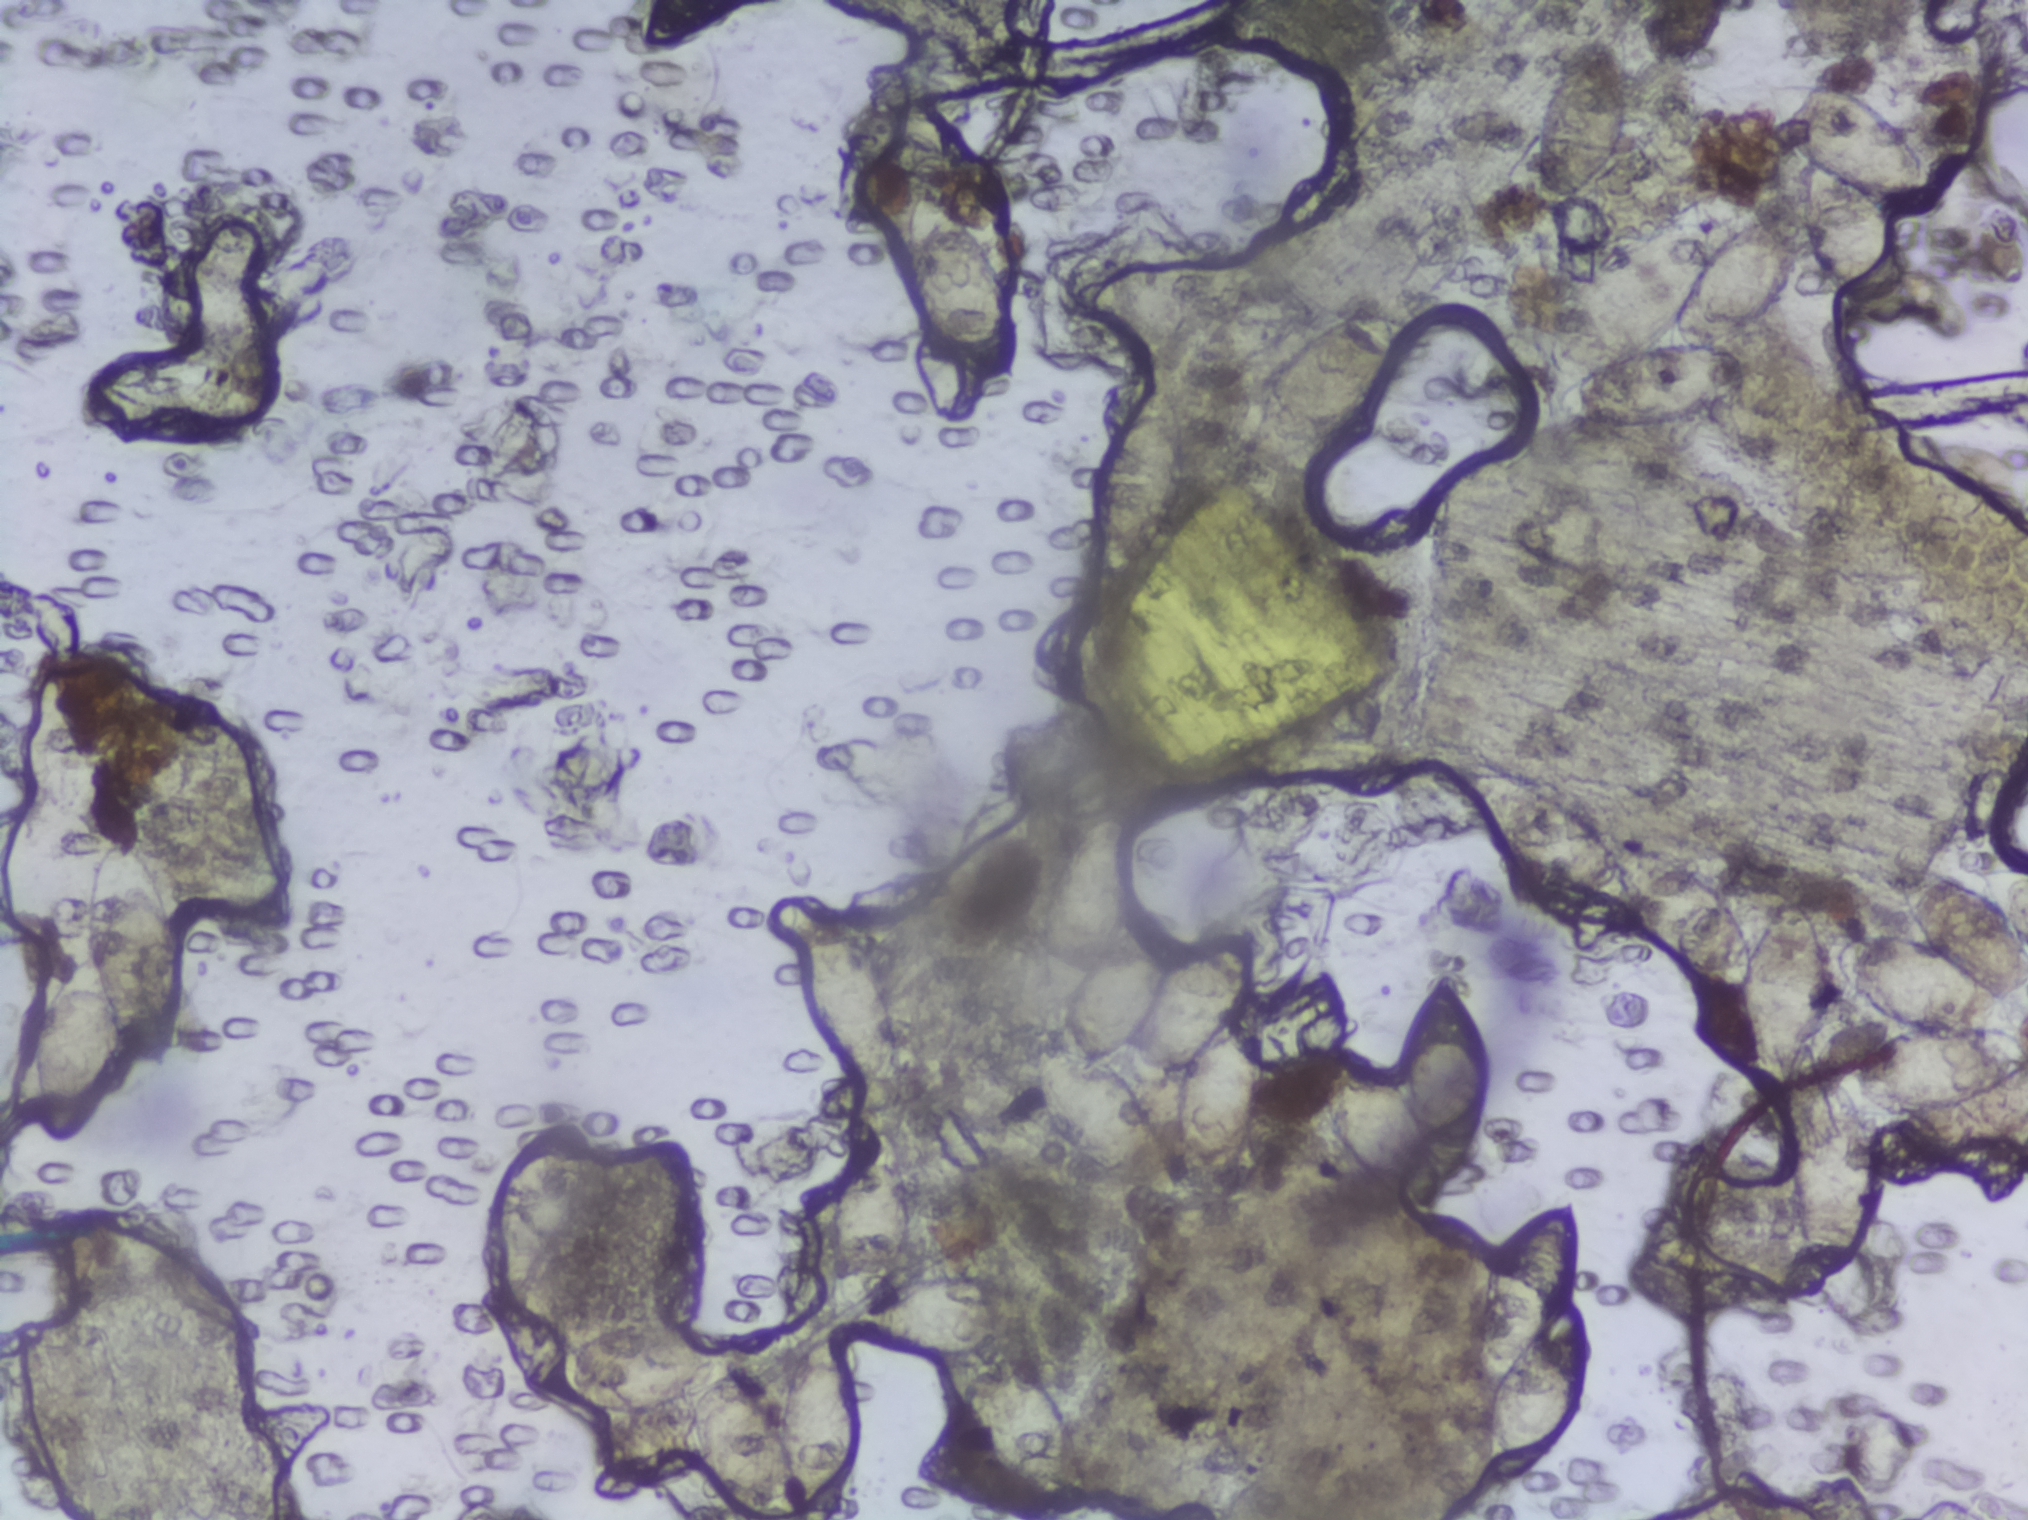
Photograph from an automated digital microscope: urine filter membrane, 4× objective.
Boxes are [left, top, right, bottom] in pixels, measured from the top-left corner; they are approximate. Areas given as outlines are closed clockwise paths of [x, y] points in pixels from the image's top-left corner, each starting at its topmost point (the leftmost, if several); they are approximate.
Outlined Schistosoma egg areas, left to right:
1. box [29, 836, 185, 1146]
2. box [520, 1318, 864, 1518]
3. box [794, 904, 907, 1090]
4. outline [882, 1126], [905, 1157], [914, 1191], [914, 1218], [895, 1281], [957, 1272], [1015, 1279], [1032, 1289], [1039, 1306], [1026, 1333], [960, 1356], [940, 1356], [889, 1345], [847, 1322], [866, 1297], [832, 1253], [829, 1209], [852, 1155]
5. box [907, 188, 1010, 370]
6. box [959, 1362, 1090, 1494]
7. outline [1101, 809], [1120, 813], [1132, 839], [1131, 922], [1149, 911], [1164, 912], [1175, 944], [1189, 935], [1242, 926], [1255, 939], [1263, 1089], [1235, 1170], [1213, 1193], [1193, 1193], [1180, 1177], [1170, 1132], [1173, 1076], [1141, 1072], [1130, 1058], [1128, 1034], [1108, 1060], [1138, 1085], [1167, 1132], [1175, 1161], [1172, 1190], [1153, 1199], [1125, 1196], [1068, 1161], [1037, 1127], [1030, 1091], [1034, 1047], [1040, 1036], [1062, 1035], [1064, 1010], [1053, 1006], [1040, 970], [1041, 911], [1058, 853] (a cluster of eggs)
8. box [1096, 378, 1188, 575]
9. box [1239, 310, 1398, 470]
10. box [1315, 967, 1490, 1216]
11. outline [1488, 766], [1536, 770], [1571, 794], [1615, 841], [1678, 855], [1721, 888], [1753, 937], [1785, 893], [1816, 908], [1829, 961], [1829, 1006], [1815, 1045], [1844, 1062], [1838, 1072], [1859, 1102], [1875, 1148], [1874, 1223], [1862, 1255], [1850, 1266], [1820, 1269], [1791, 1235], [1777, 1145], [1782, 1097], [1763, 1096], [1753, 1079], [1741, 992], [1710, 991], [1668, 962], [1628, 929], [1609, 892], [1564, 900], [1534, 889], [1468, 816], [1459, 773] (a cluster of eggs)
12. box [1468, 1197, 1593, 1492]
13. box [1533, 36, 1629, 210]
14. outline [1792, 79], [1855, 92], [1886, 111], [1926, 151], [1928, 191], [1880, 196], [1906, 240], [1910, 307], [1888, 327], [1842, 308], [1811, 266], [1803, 232], [1802, 253], [1784, 296], [1721, 345], [1742, 351], [1751, 366], [1751, 388], [1729, 410], [1660, 432], [1585, 426], [1555, 412], [1552, 397], [1566, 378], [1551, 366], [1548, 334], [1581, 282], [1612, 253], [1672, 221], [1711, 210], [1721, 222], [1722, 241], [1746, 222], [1780, 209], [1795, 208], [1801, 217], [1801, 164], [1778, 138], [1764, 90], [1765, 84] (a cluster of eggs)
15. box [1835, 859, 2027, 1119] (reaching the right edge of the frame)
An outlined area can hold more than one egg.